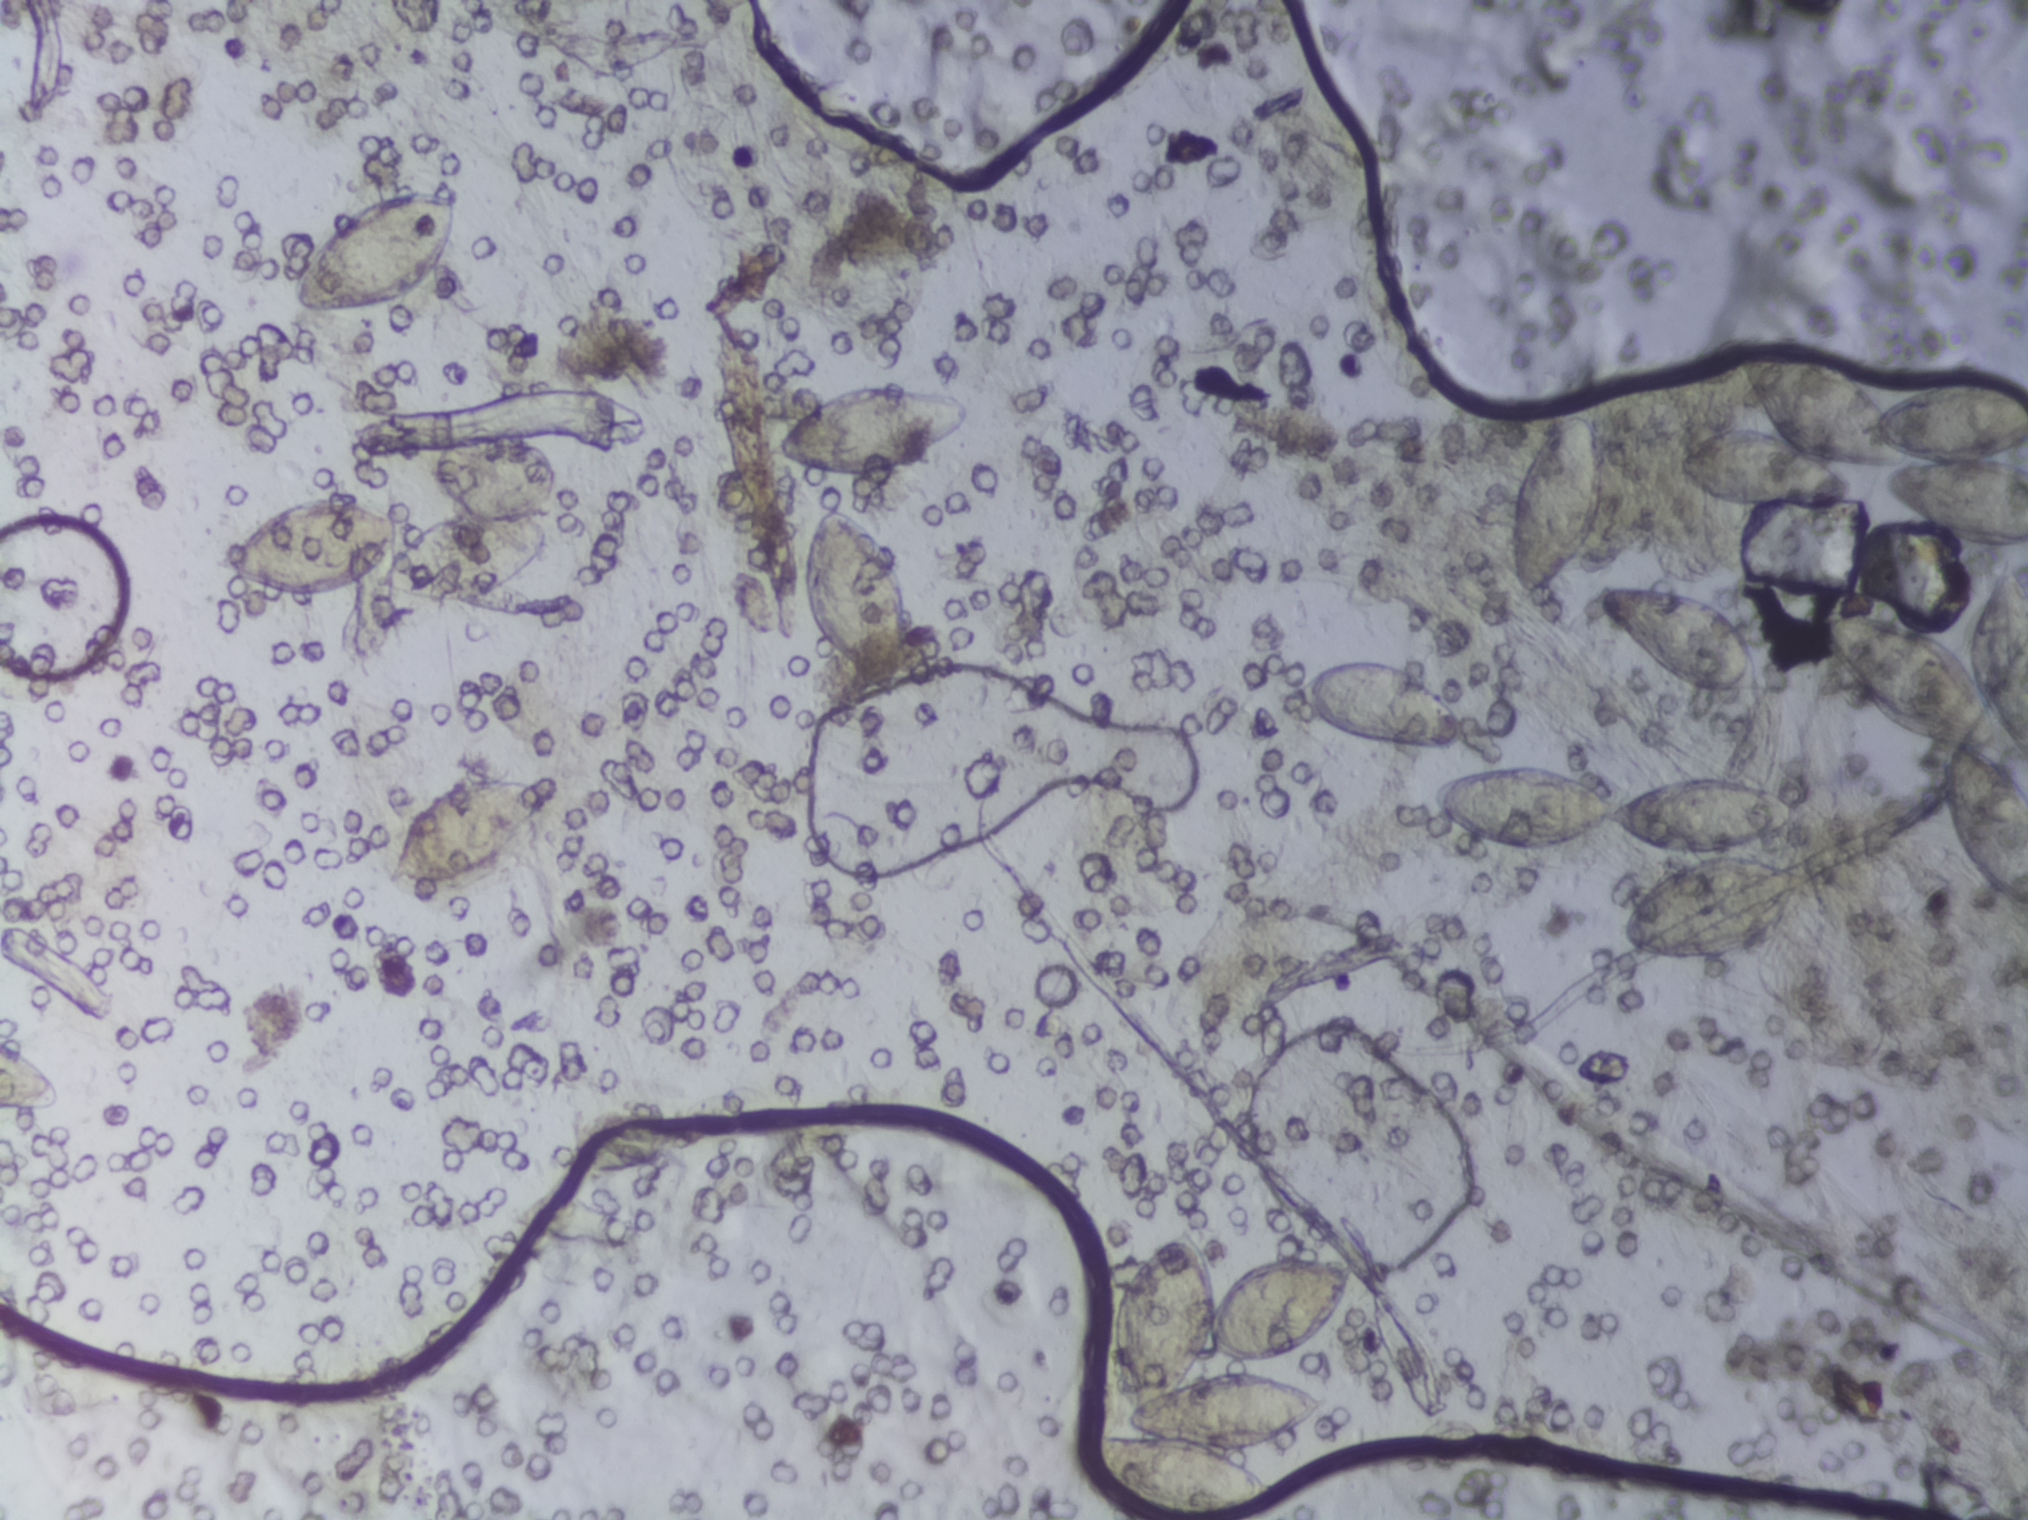
Photograph from an automated digital microscope: urine filter membrane, 4× objective.
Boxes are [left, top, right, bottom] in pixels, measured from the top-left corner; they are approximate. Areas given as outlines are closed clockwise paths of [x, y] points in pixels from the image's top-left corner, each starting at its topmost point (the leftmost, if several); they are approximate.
12 areas of this image are outlined as Schistosoma eggs, from left to right: box [212, 496, 549, 603]; box [291, 188, 458, 313]; box [384, 774, 549, 888]; box [768, 382, 973, 478]; box [802, 503, 910, 705]; box [1075, 1218, 1354, 1519] (eggs clustered together; reaching the bottom edge of the frame); box [1278, 656, 1474, 753]; box [1427, 762, 1812, 964]; box [1506, 411, 1607, 611]; box [1598, 584, 1767, 699]; box [1673, 351, 2027, 546] (reaching the right edge of the frame); outline [2006, 551], [2027, 581], [2027, 763], [2005, 736], [2007, 754], [2000, 755], [2027, 790], [2027, 920], [1972, 878], [1944, 831], [1939, 767], [1952, 745], [1911, 737], [1866, 713], [1806, 621], [1806, 610], [1816, 602], [1869, 609], [1948, 639], [1972, 667], [1968, 625], [1974, 599] (reaching the right edge of the frame). An outlined area can hold more than one egg.